Photograph from an automated digital microscope: urine filter membrane, 4× objective.
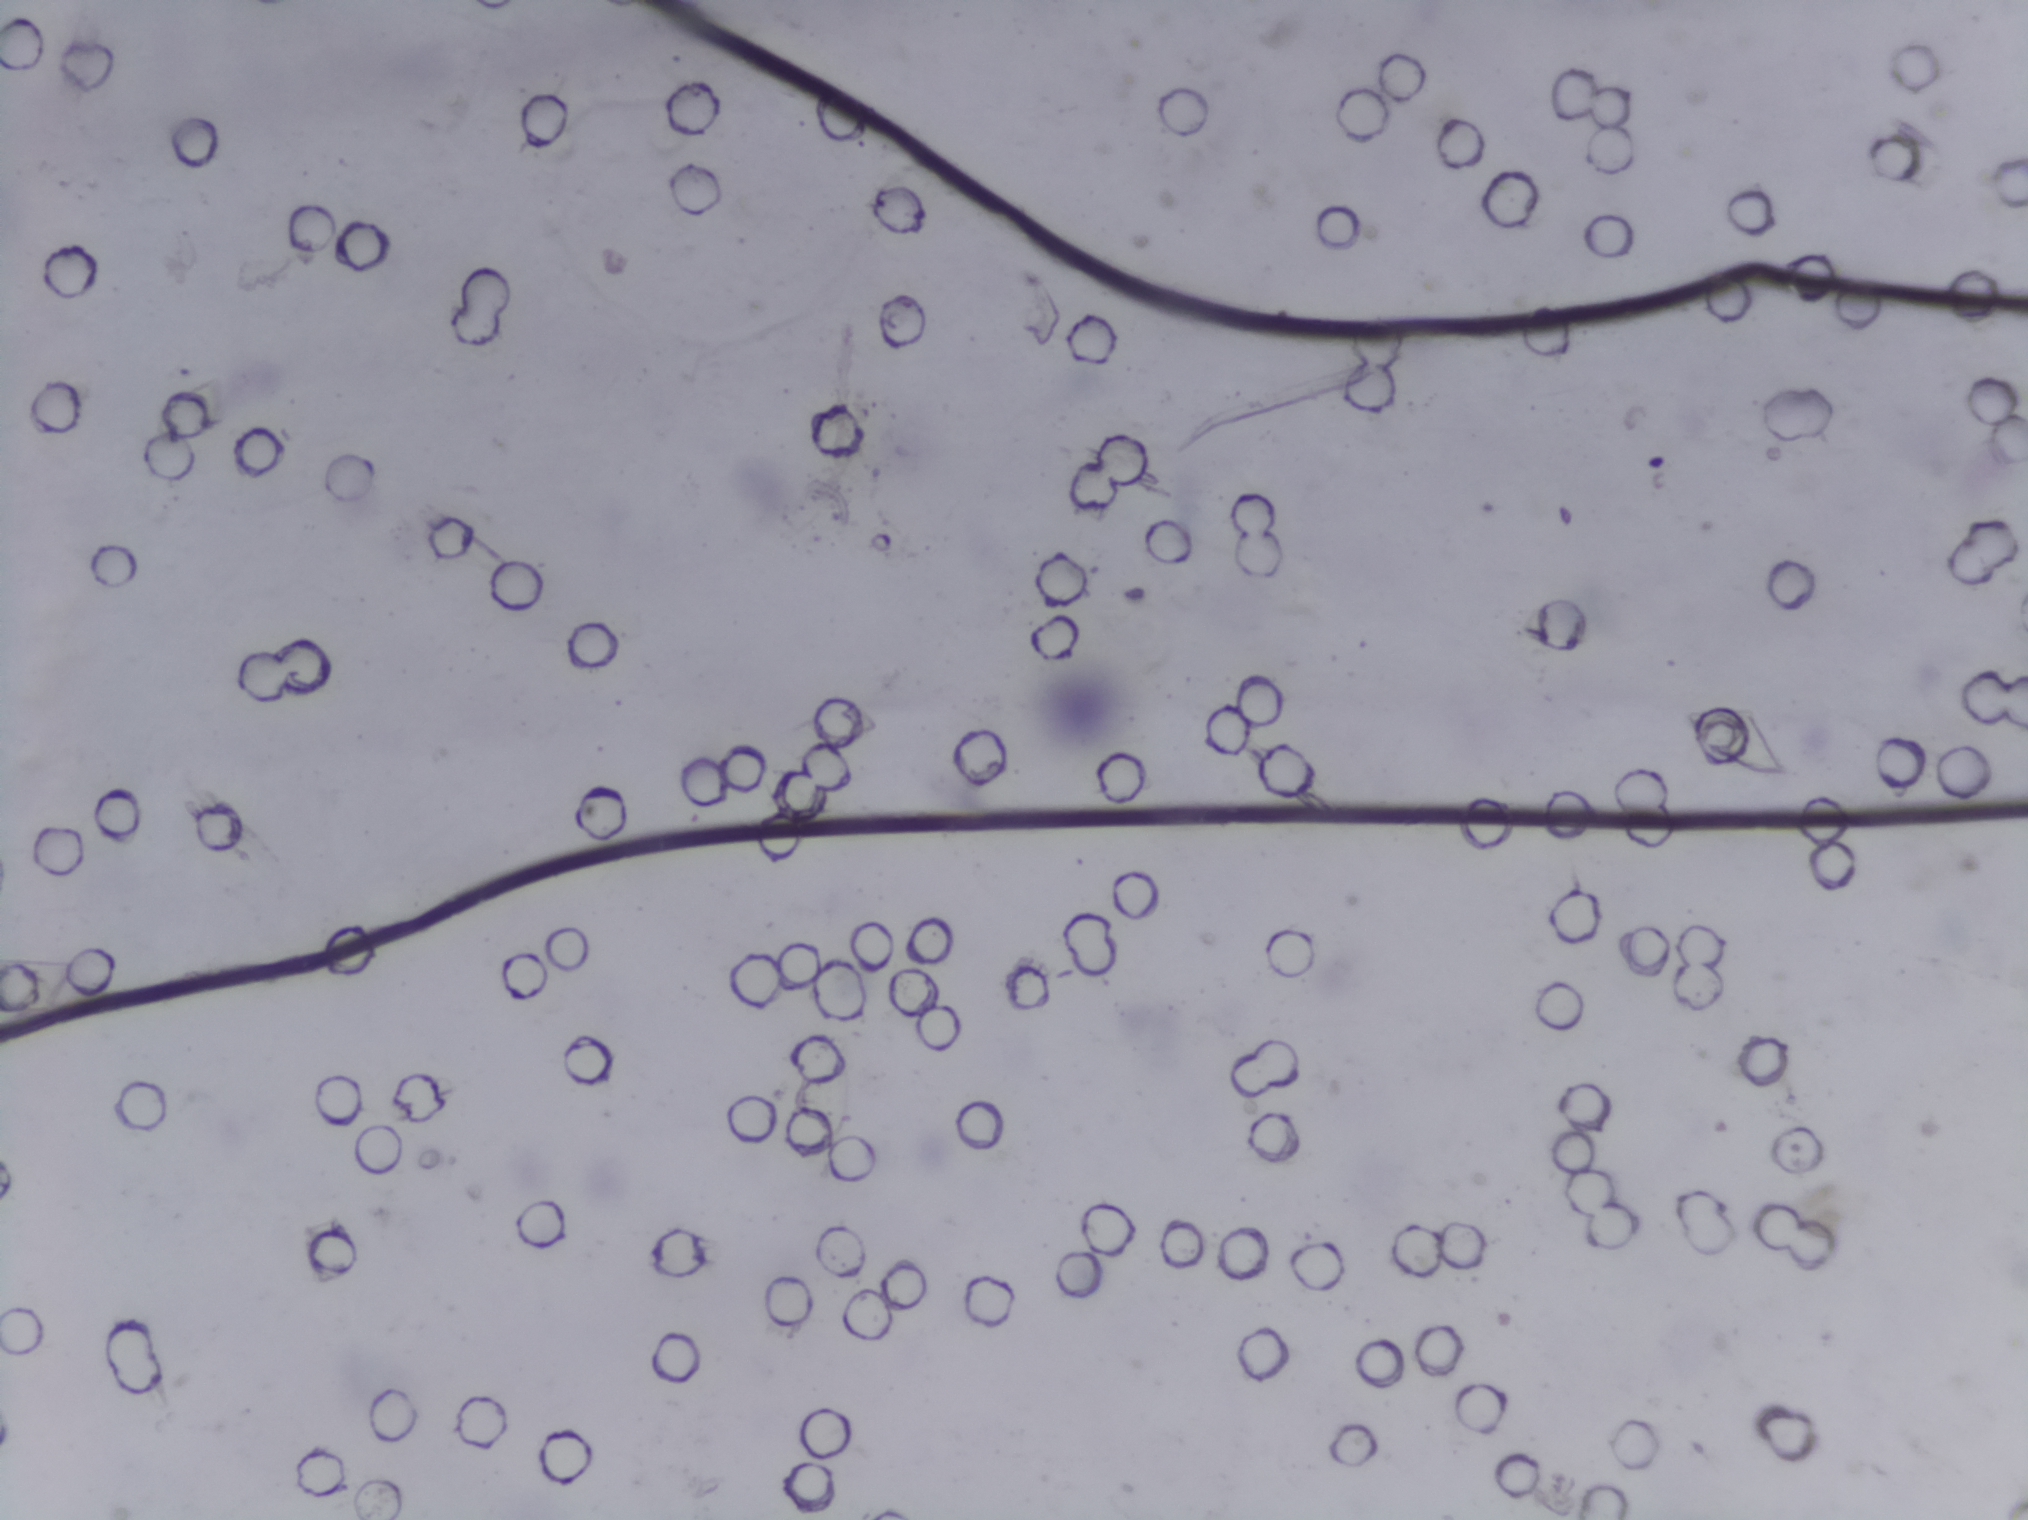
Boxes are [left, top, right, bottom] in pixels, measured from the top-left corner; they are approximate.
No Schistosoma egg is outlined in this image's expert annotation.